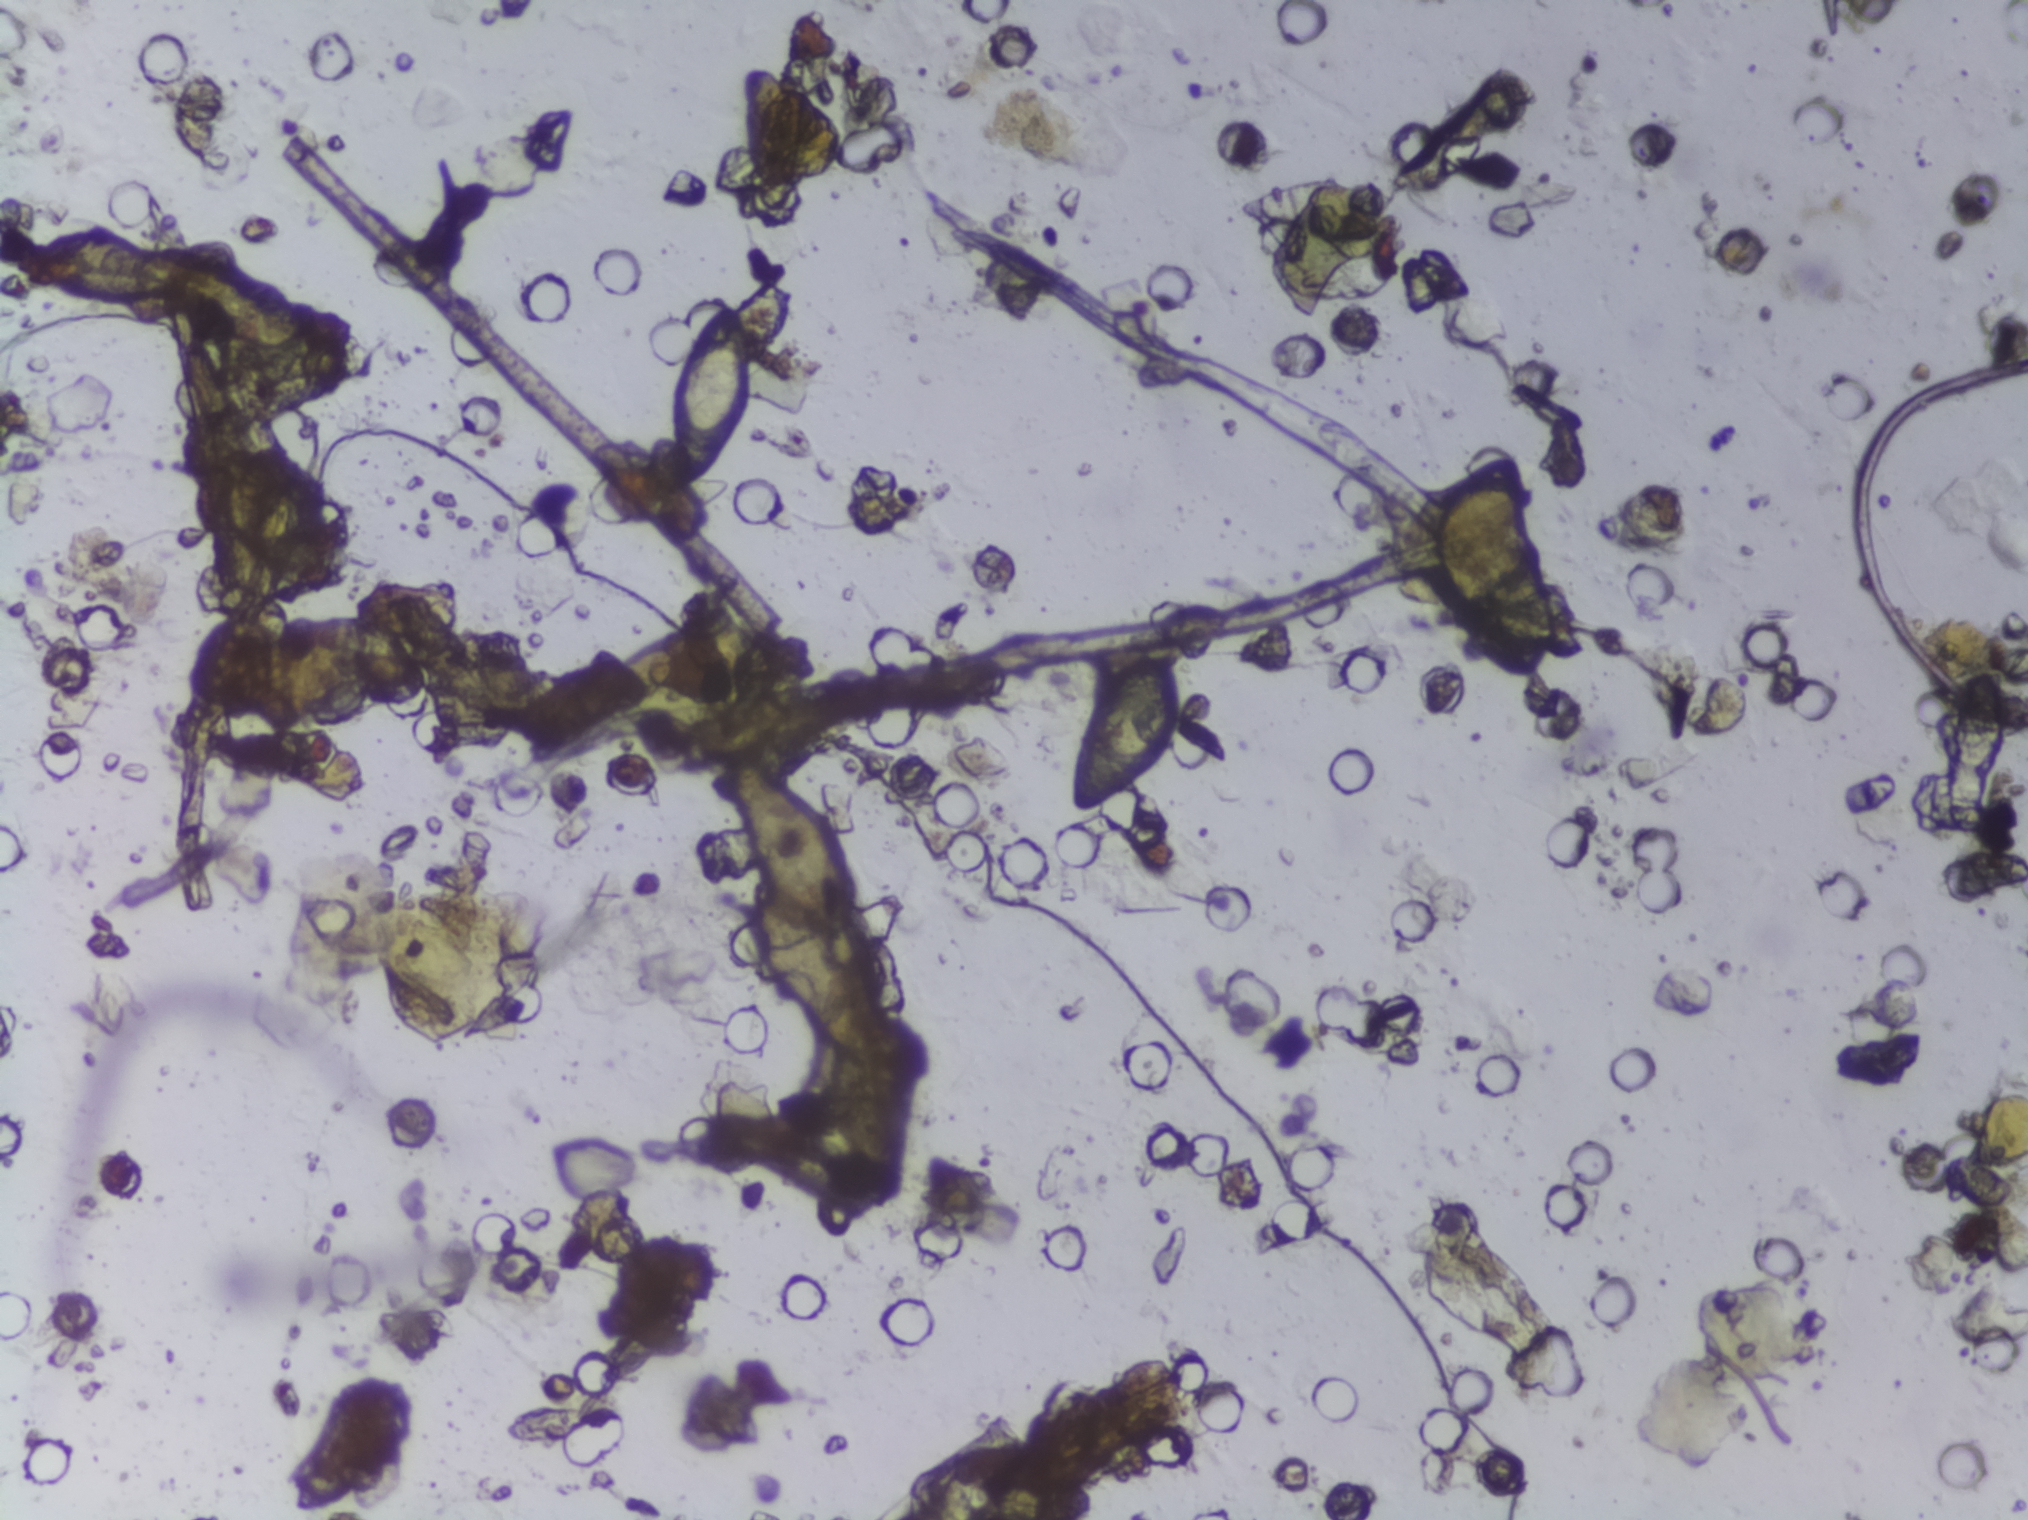
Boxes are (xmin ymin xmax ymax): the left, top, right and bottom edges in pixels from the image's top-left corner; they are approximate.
Schistosoma eggs are outlined in the expert annotation at (xmin=665 ymin=305 xmax=752 ymax=491); (xmin=721 ymin=761 xmax=886 ymax=1053); (xmin=1070 ymin=649 xmax=1181 ymax=810). A single outlined area may contain several eggs.
Photograph from an automated digital microscope: urine filter membrane, 4× objective.